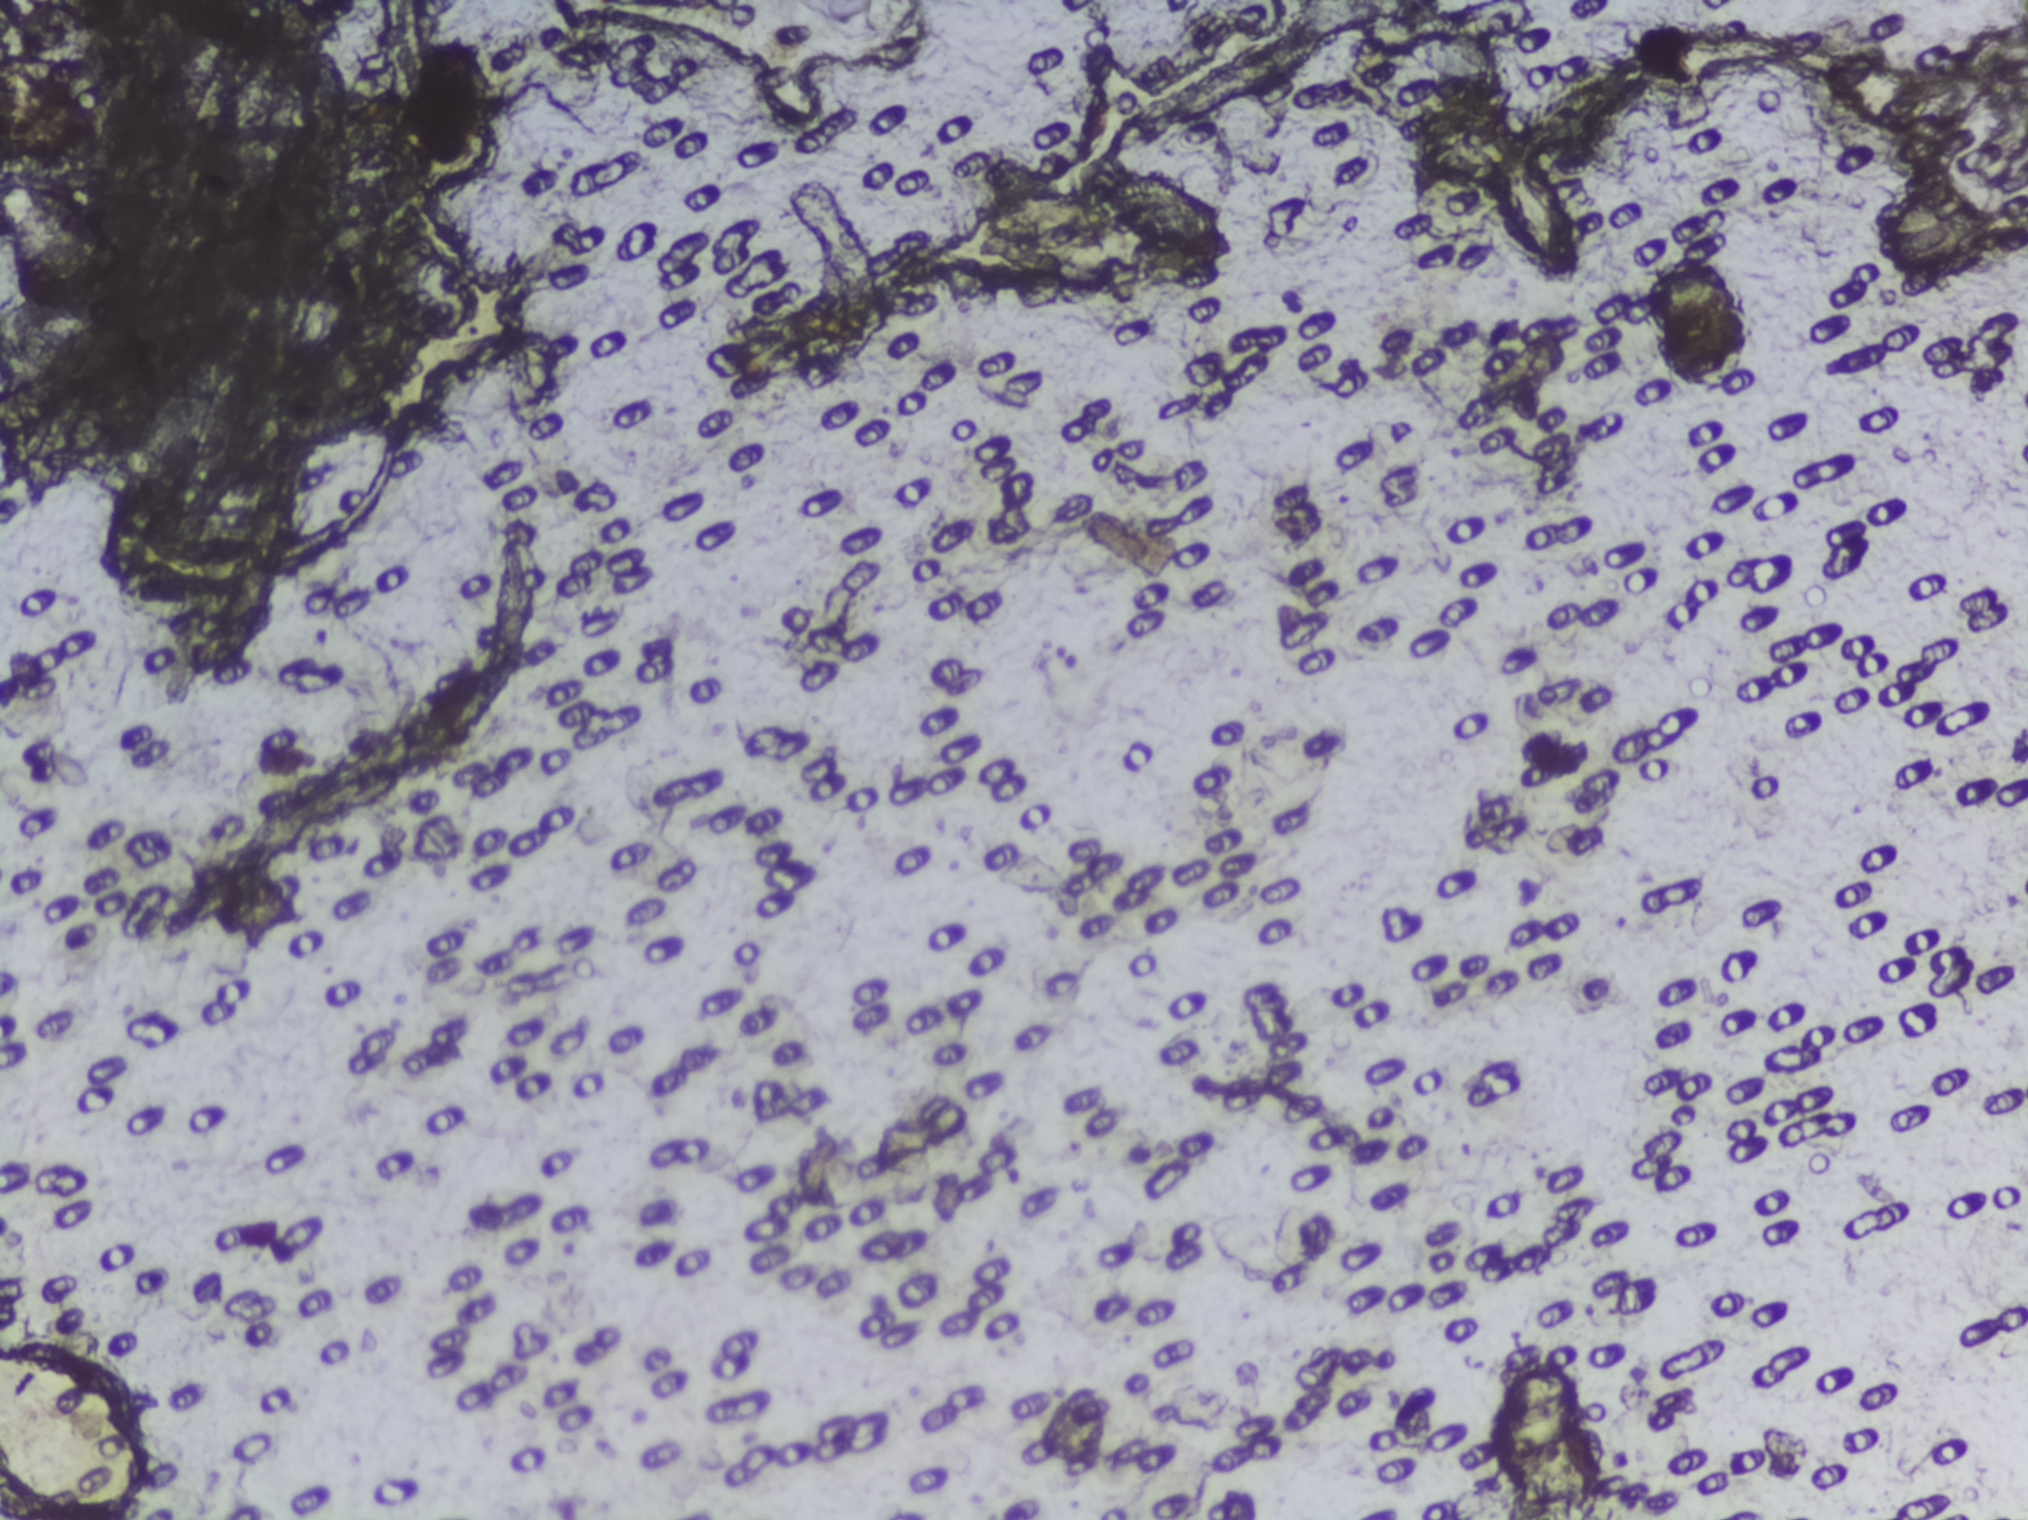
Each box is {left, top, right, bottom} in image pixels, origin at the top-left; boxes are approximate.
Findings: one area outlined as Schistosoma eggs. Location: {0, 1322, 161, 1519} (reaching the left and bottom edges of the frame). A single outlined area may contain several eggs.
Urine filter membrane photographed through a 4× microscope objective.